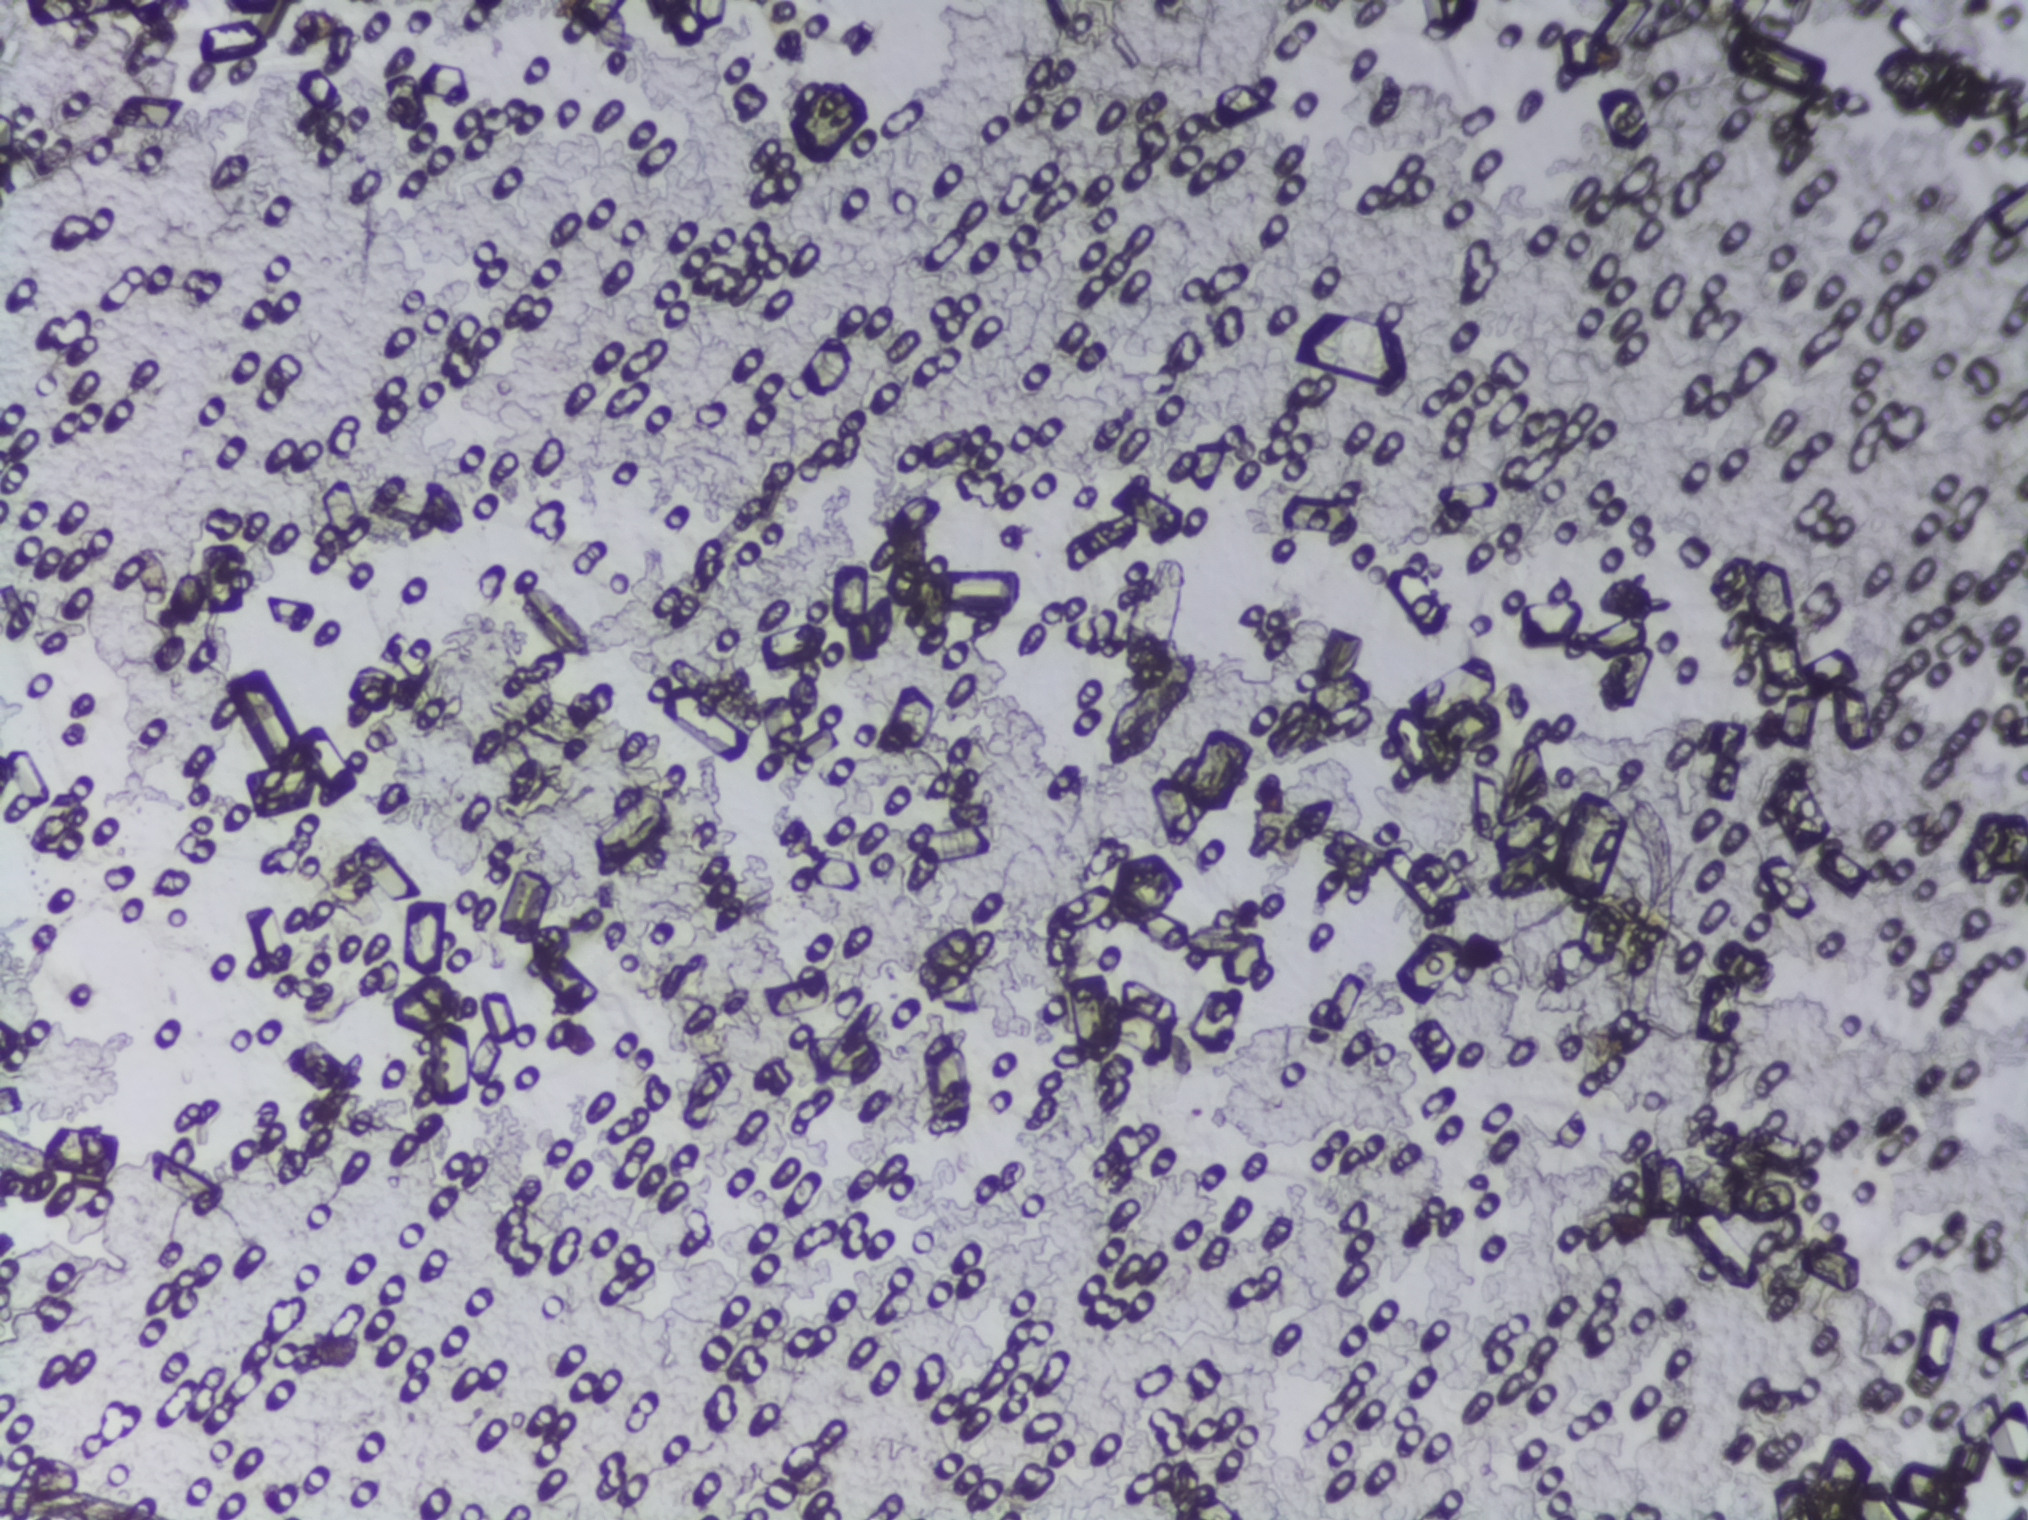
Urine filter membrane photographed through a 4× microscope objective.
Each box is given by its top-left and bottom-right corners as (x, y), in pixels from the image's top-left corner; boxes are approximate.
The expert annotation outlines no Schistosoma egg in this image.